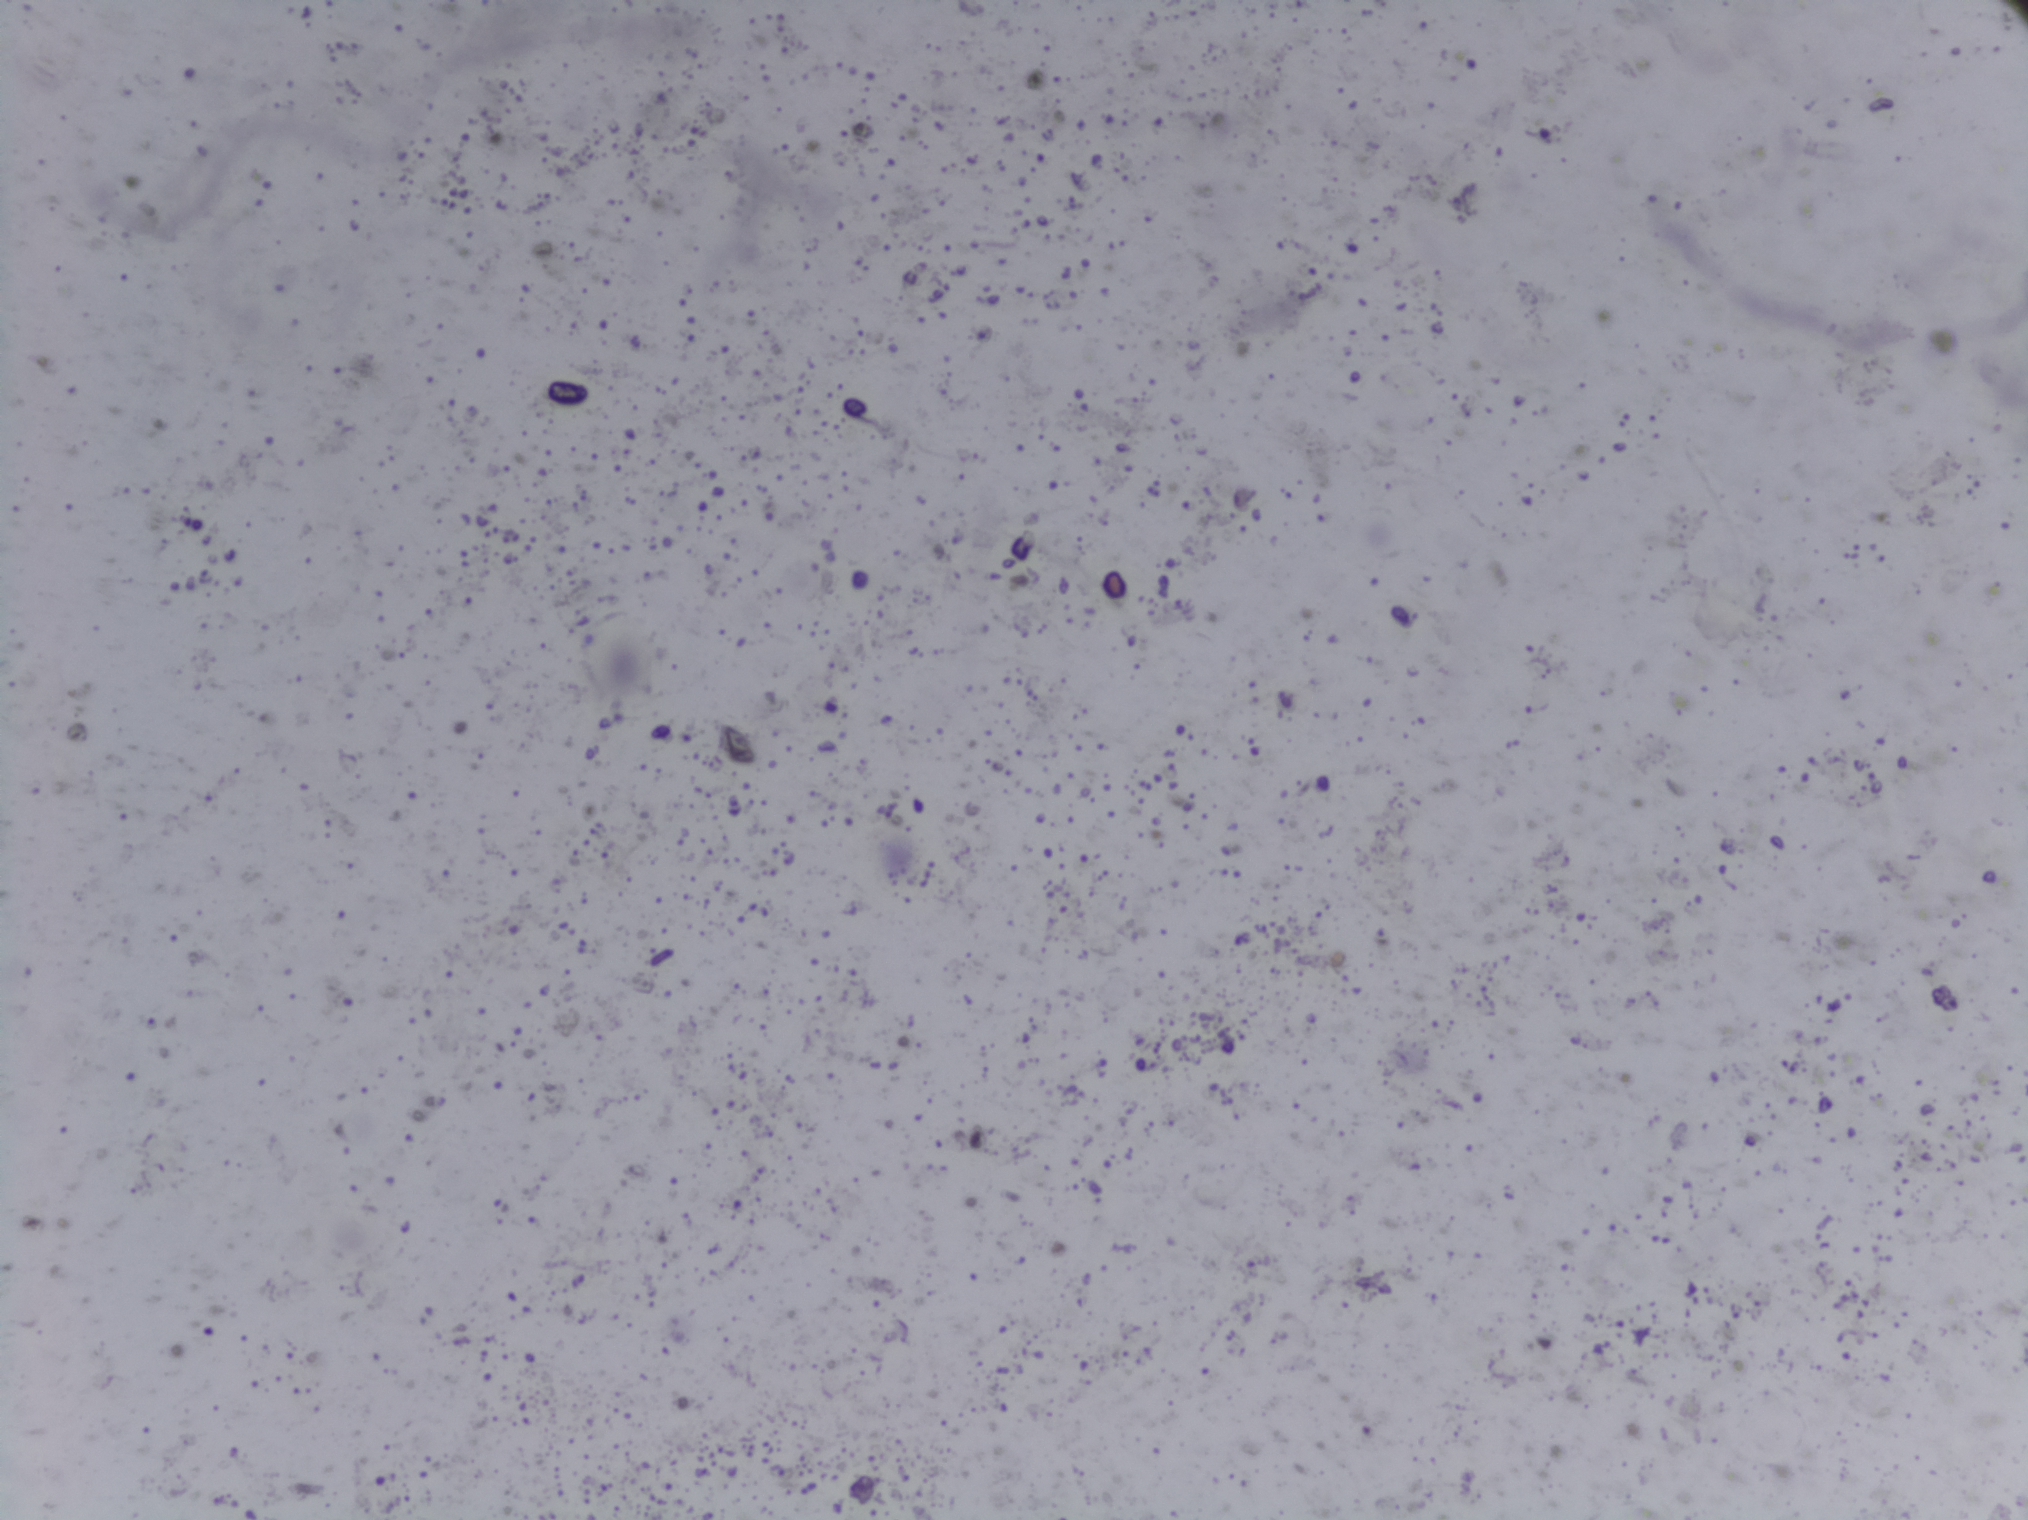
Urine filter membrane photographed through a 4× microscope objective.
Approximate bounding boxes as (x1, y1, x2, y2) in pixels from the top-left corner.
The expert annotation marks no Schistosoma egg in this field of view.